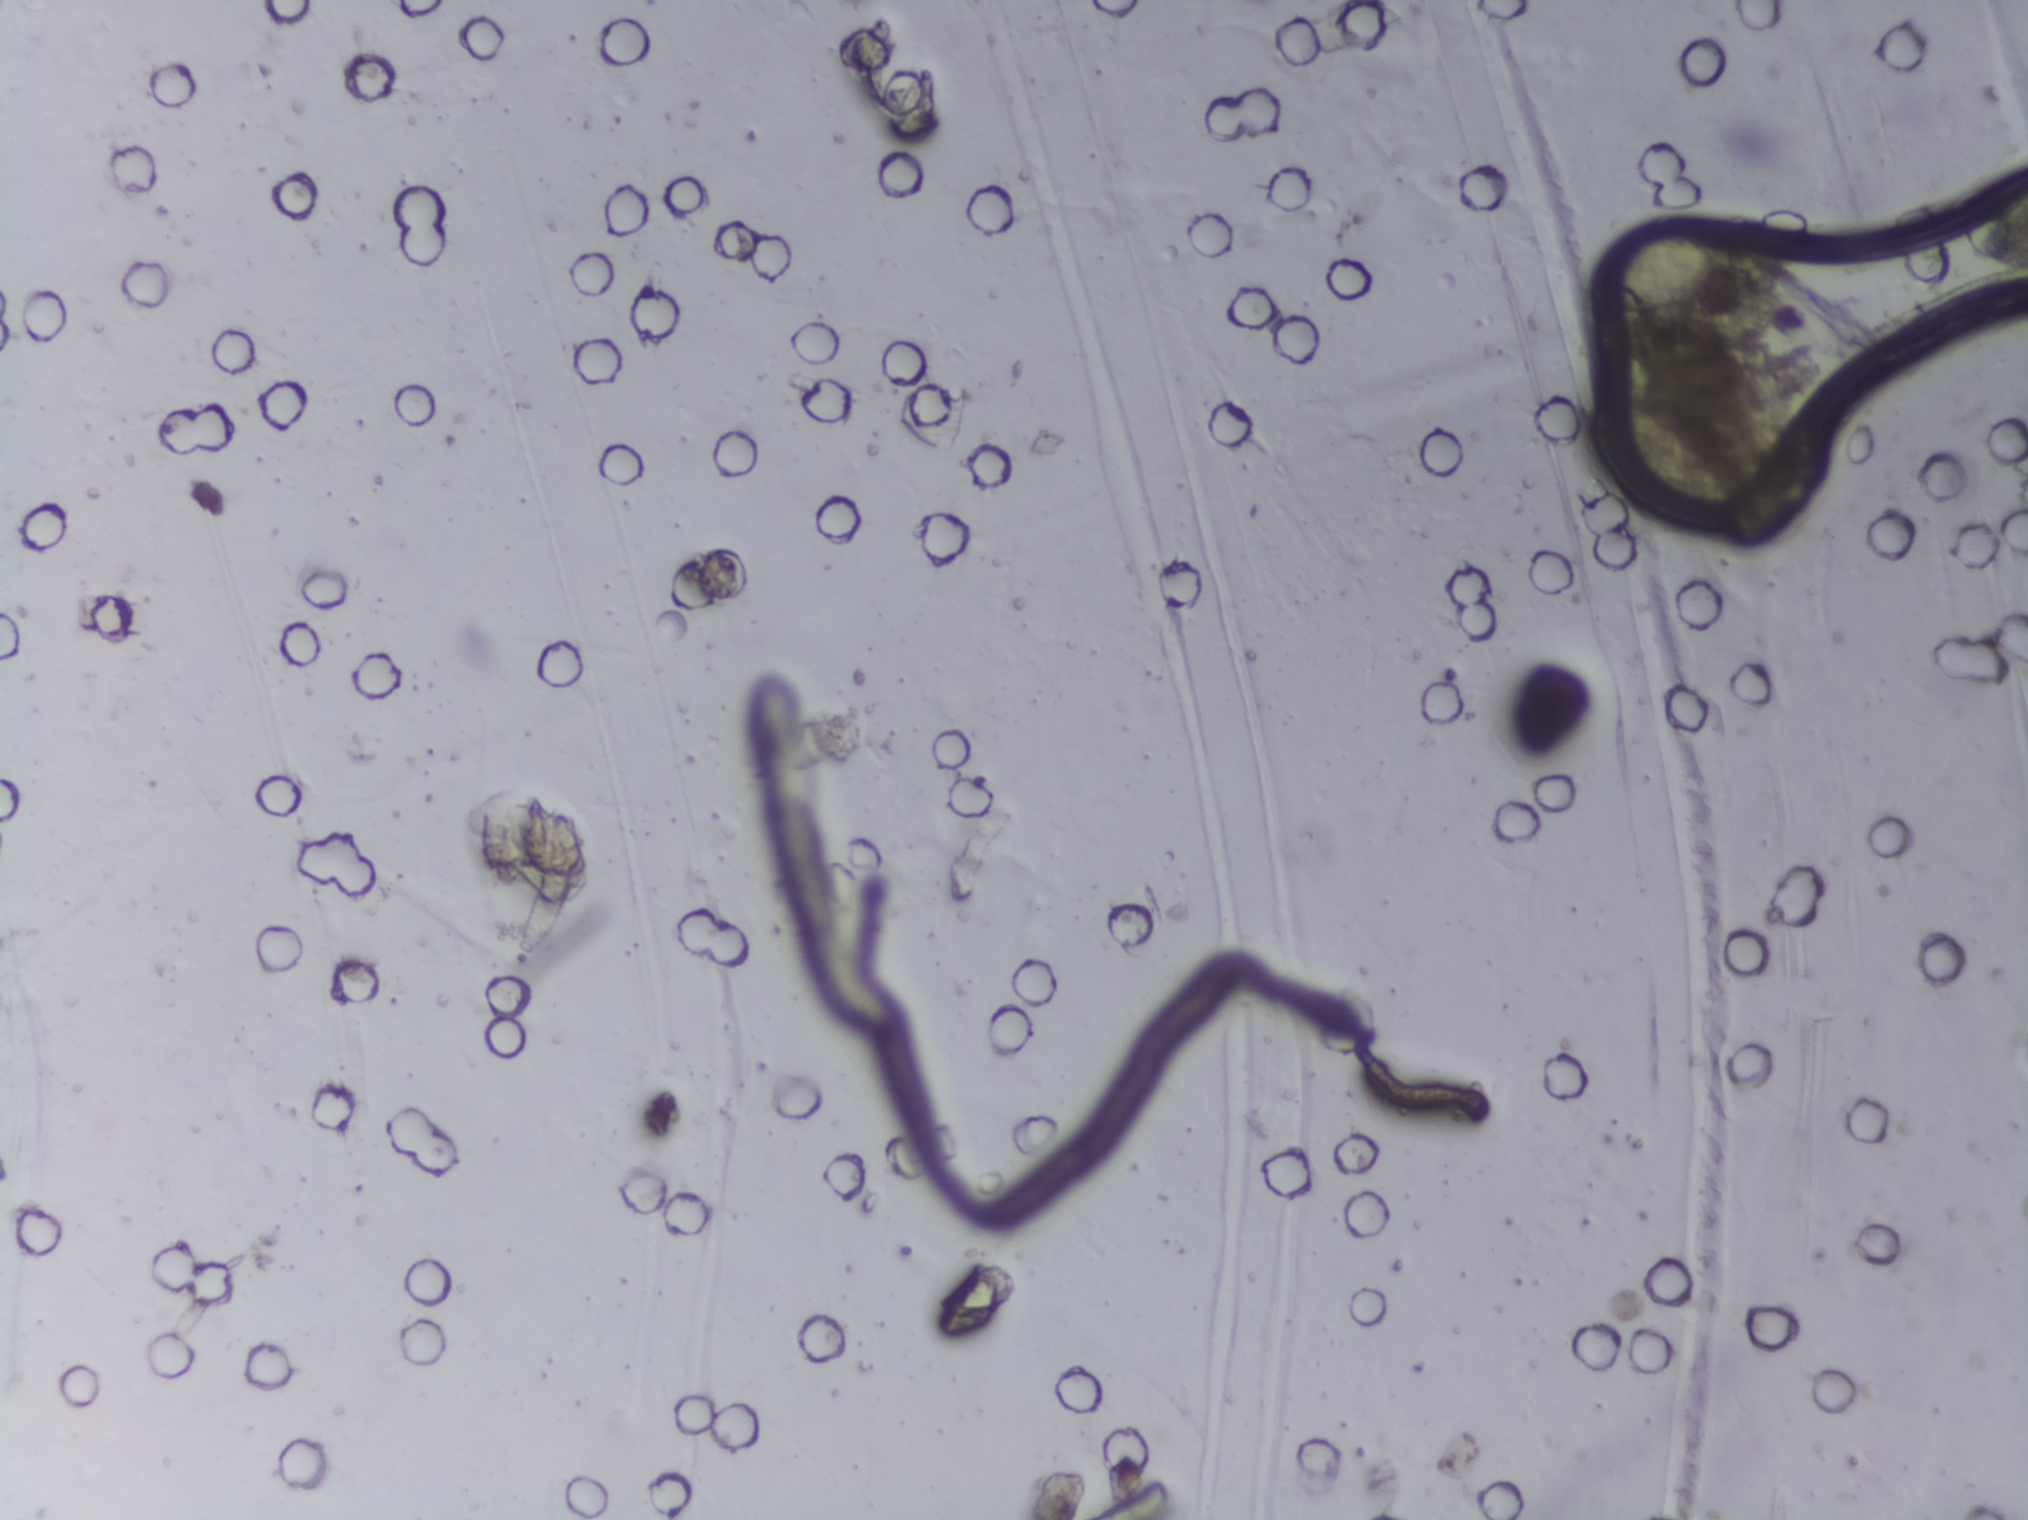
Urine filter membrane photographed through a 4× microscope objective.
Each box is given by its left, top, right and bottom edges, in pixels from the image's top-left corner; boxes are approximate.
Schistosoma eggs are outlined in three areas of this image, listed from left to right: (left=1586, top=392, right=1761, bottom=541); (left=1589, top=216, right=1757, bottom=310); (left=1962, top=182, right=2027, bottom=272) (reaching the right edge of the frame). A single outlined area may contain several eggs.